Photomicrograph of a urine filtration membrane, 4× objective.
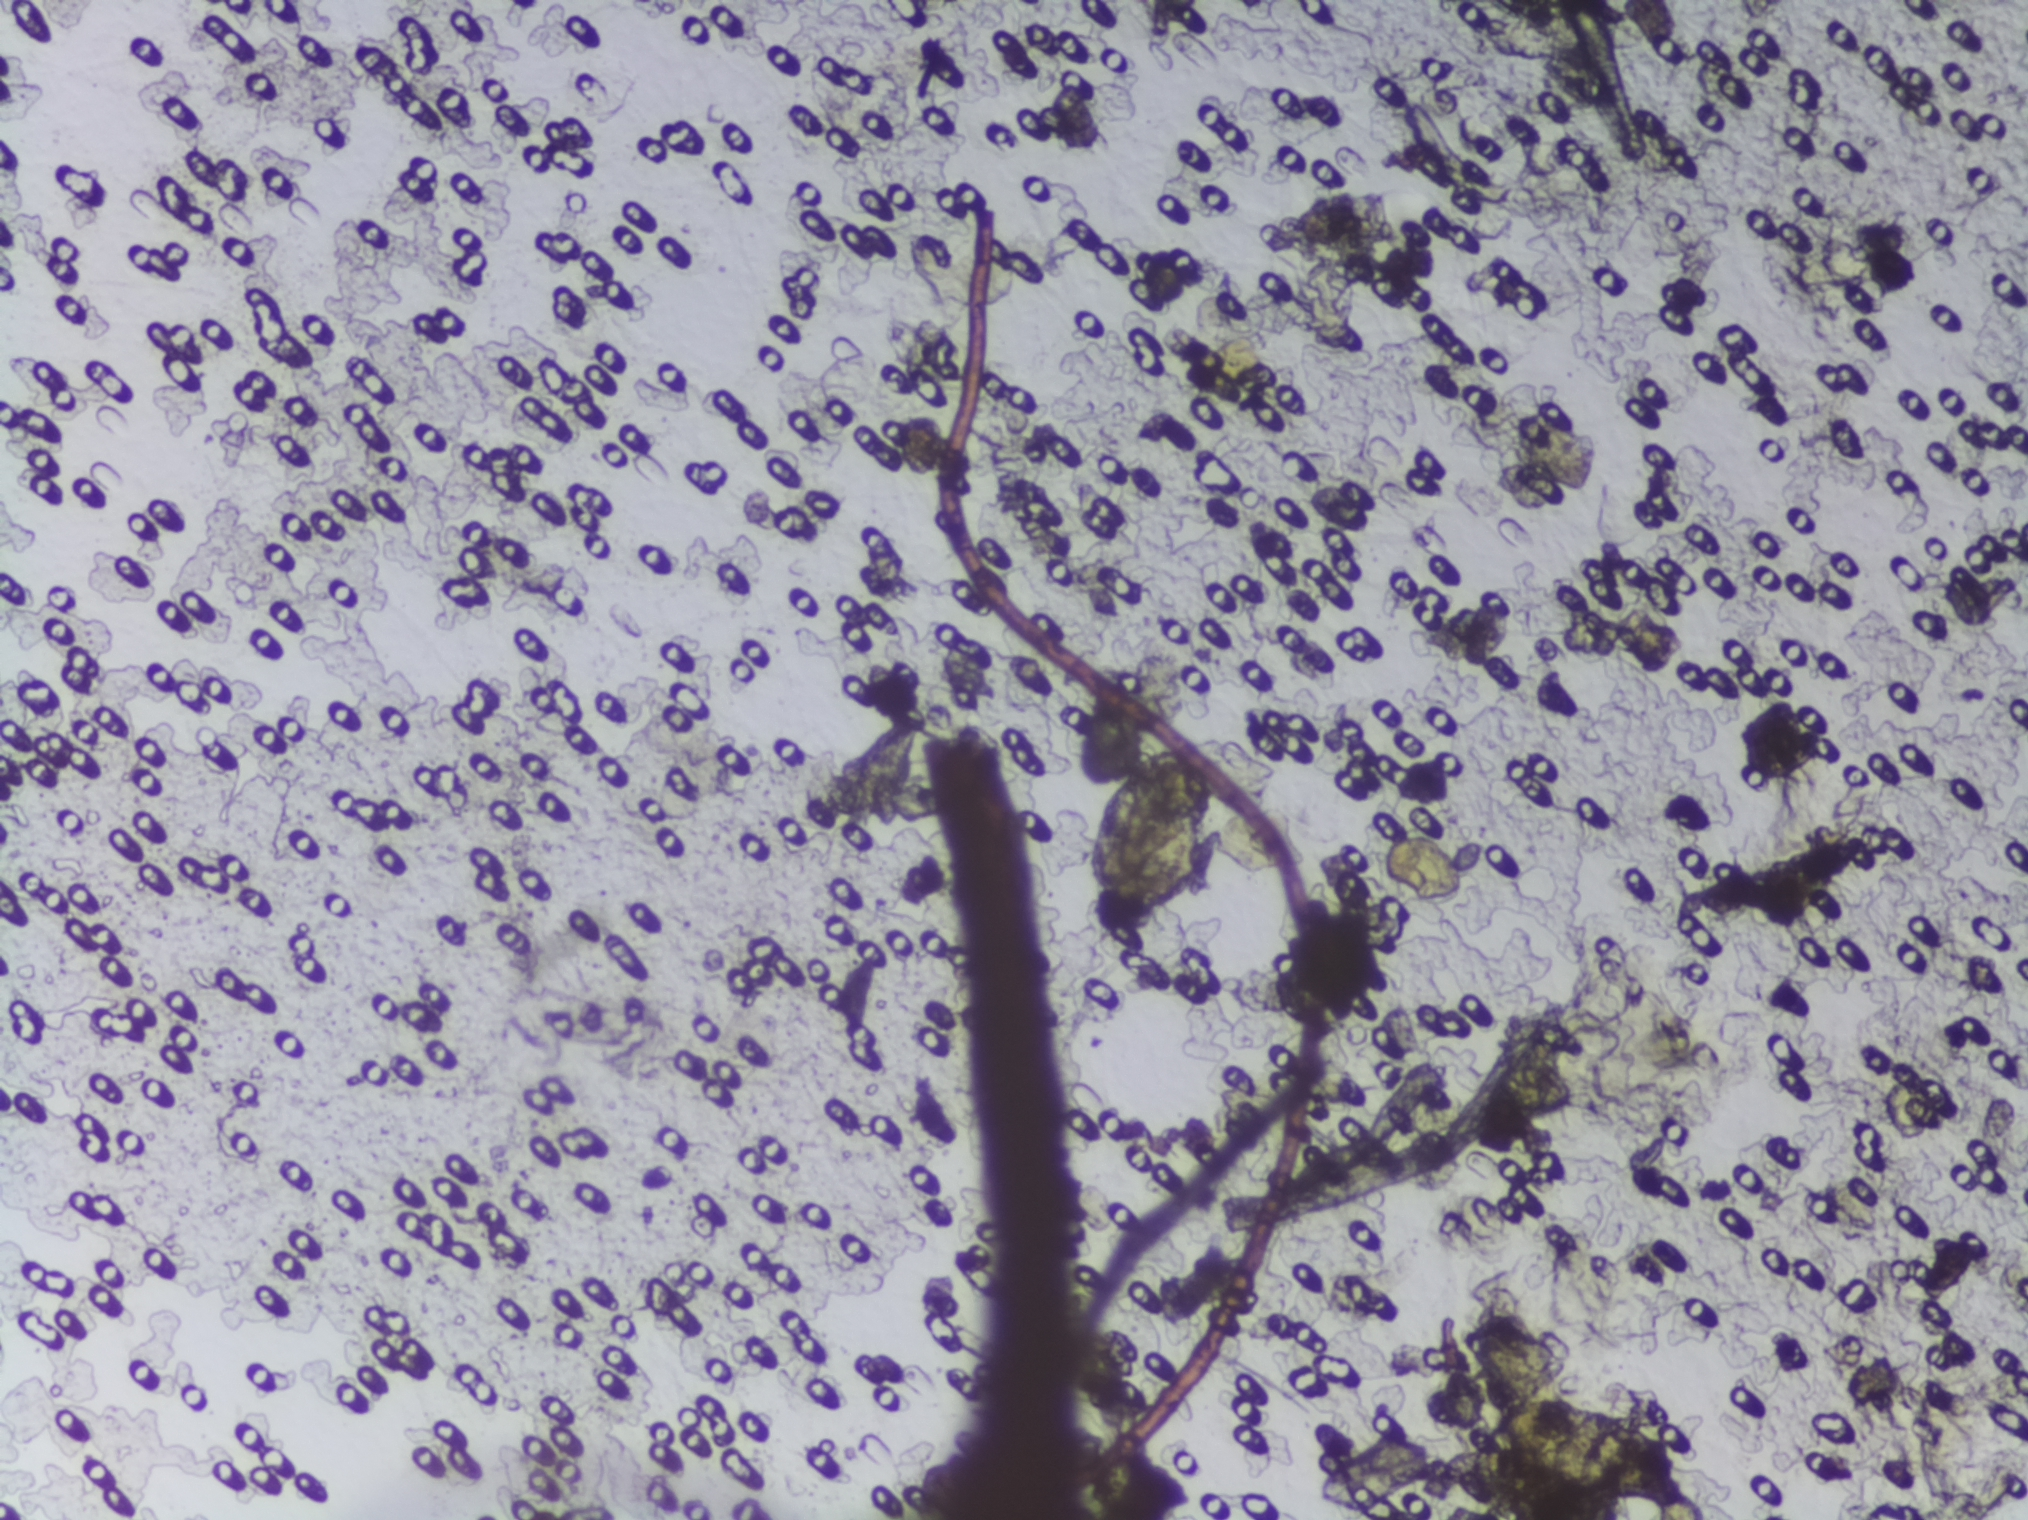
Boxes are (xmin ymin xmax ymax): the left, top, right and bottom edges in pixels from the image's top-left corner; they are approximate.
Findings: two areas outlined as Schistosoma eggs. Locations, left to right: (xmin=1077 ymin=737 xmax=1211 ymax=928); (xmin=1492 ymin=1386 xmax=1682 ymax=1508). An outlined area can hold more than one egg.